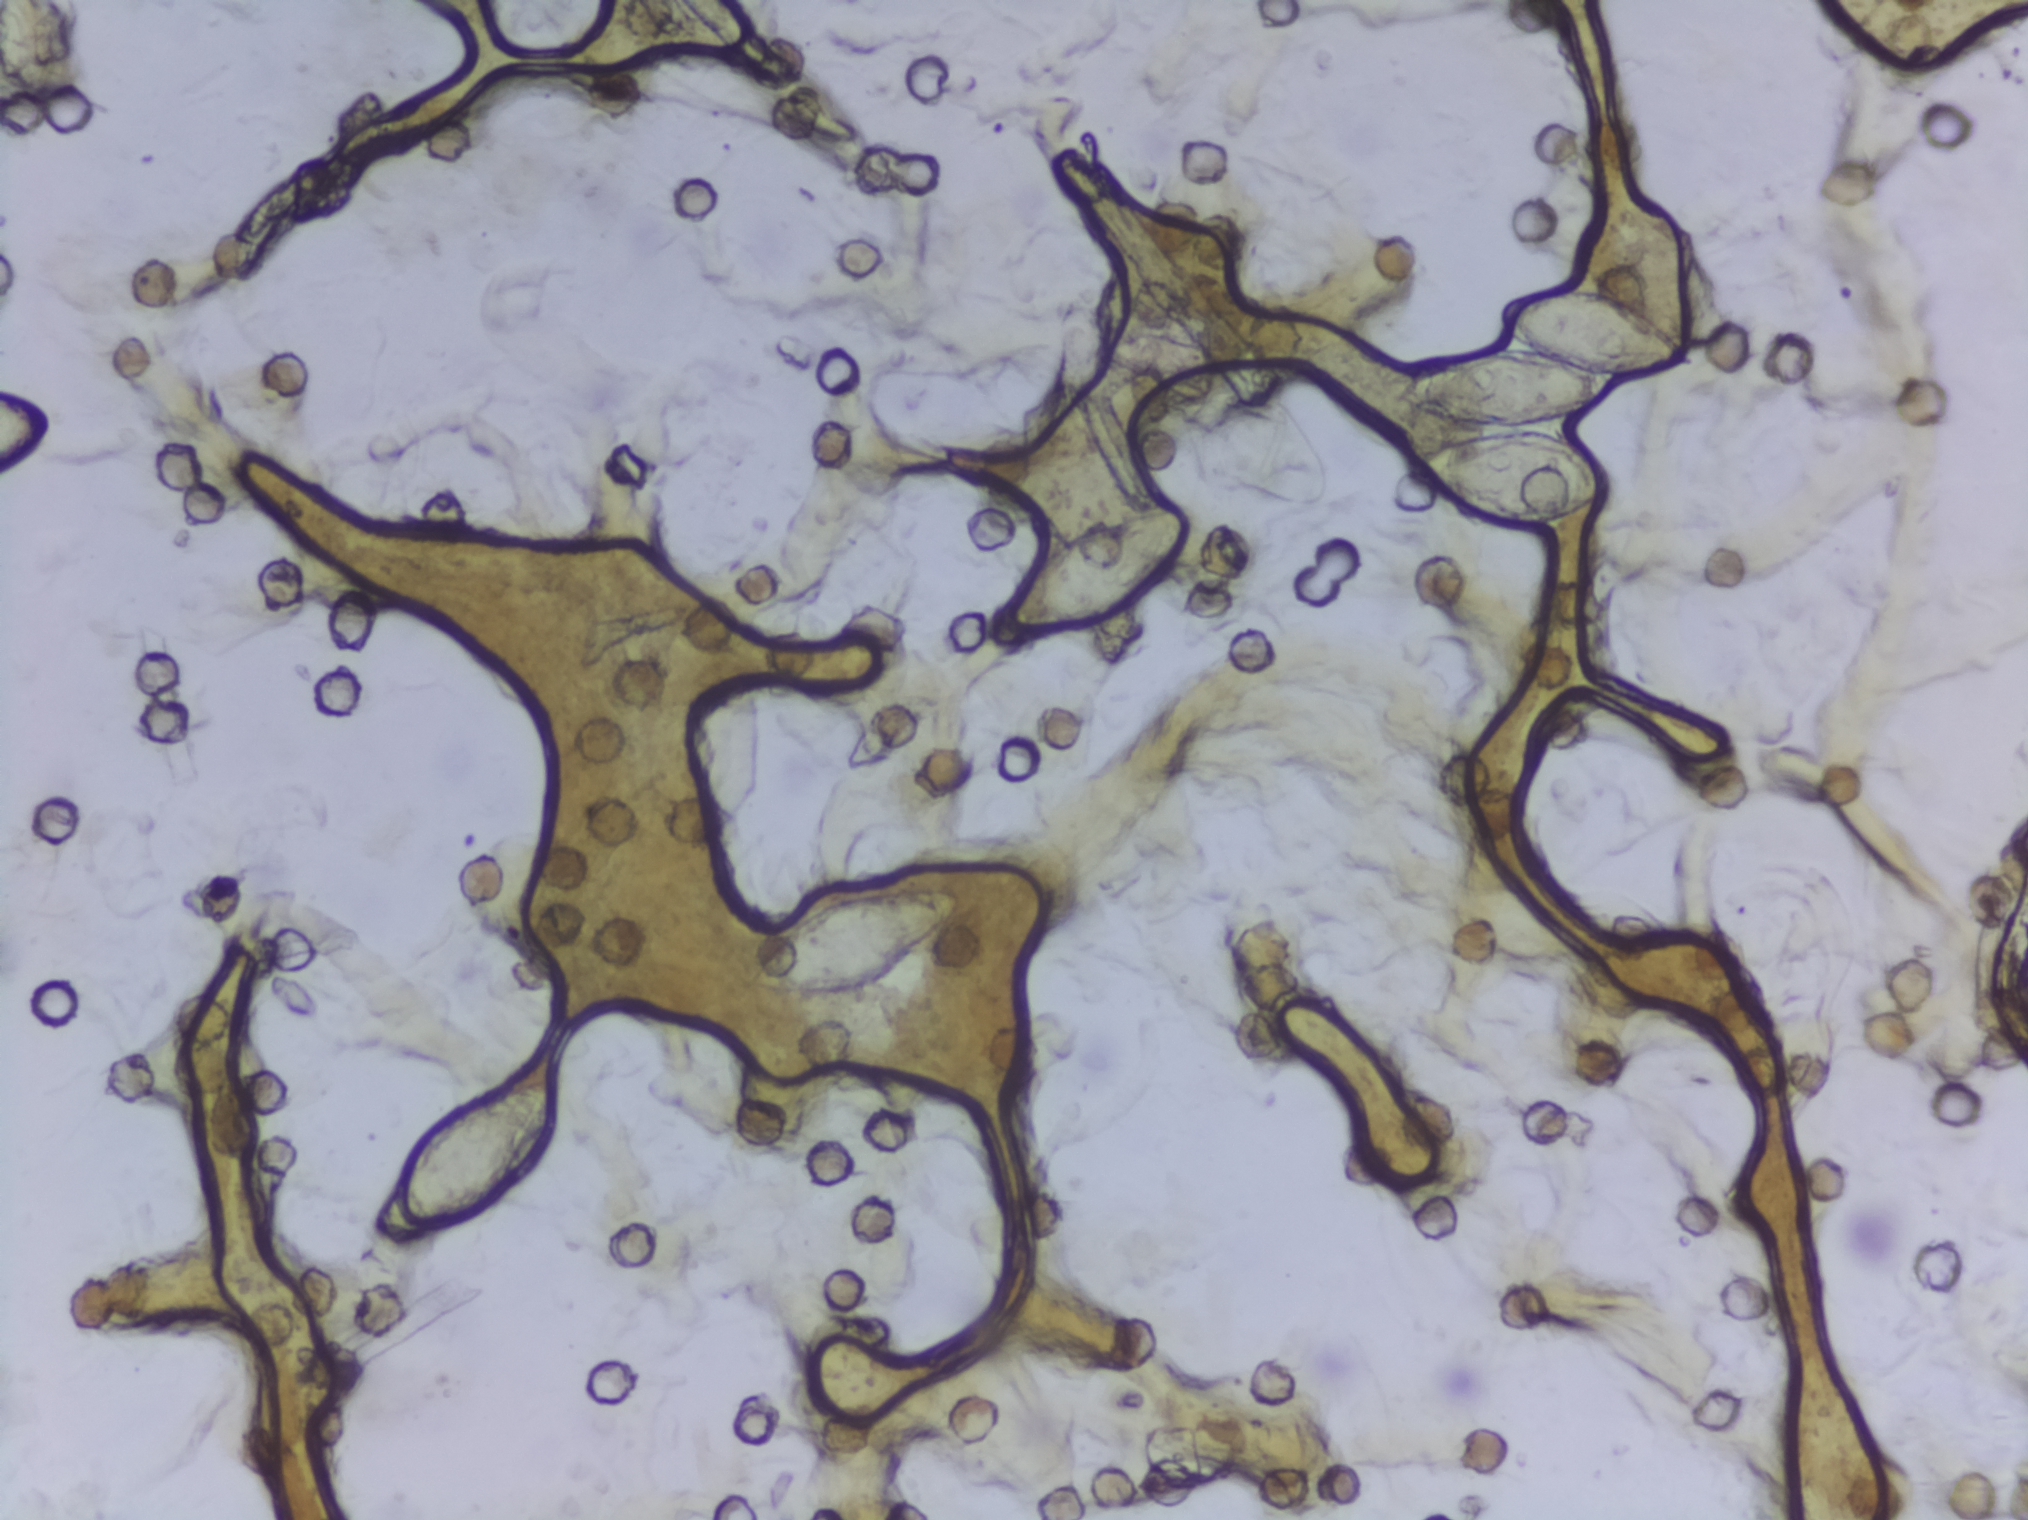
Microscope photograph (4× objective) of a membrane that a urine sample was filtered through.
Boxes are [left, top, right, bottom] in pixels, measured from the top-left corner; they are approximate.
Areas outlined as Schistosoma eggs: [0, 385, 56, 479] (reaching the left edge of the frame); [378, 1079, 563, 1239]; [747, 885, 963, 998]; [987, 504, 1192, 640]; [1395, 288, 1701, 426]; [1413, 428, 1611, 533]. About 3.1% of the image's pixels are marked (the marked pixels themselves, not the boxes around them). Eggs that touch can end up inside the same outlined area.